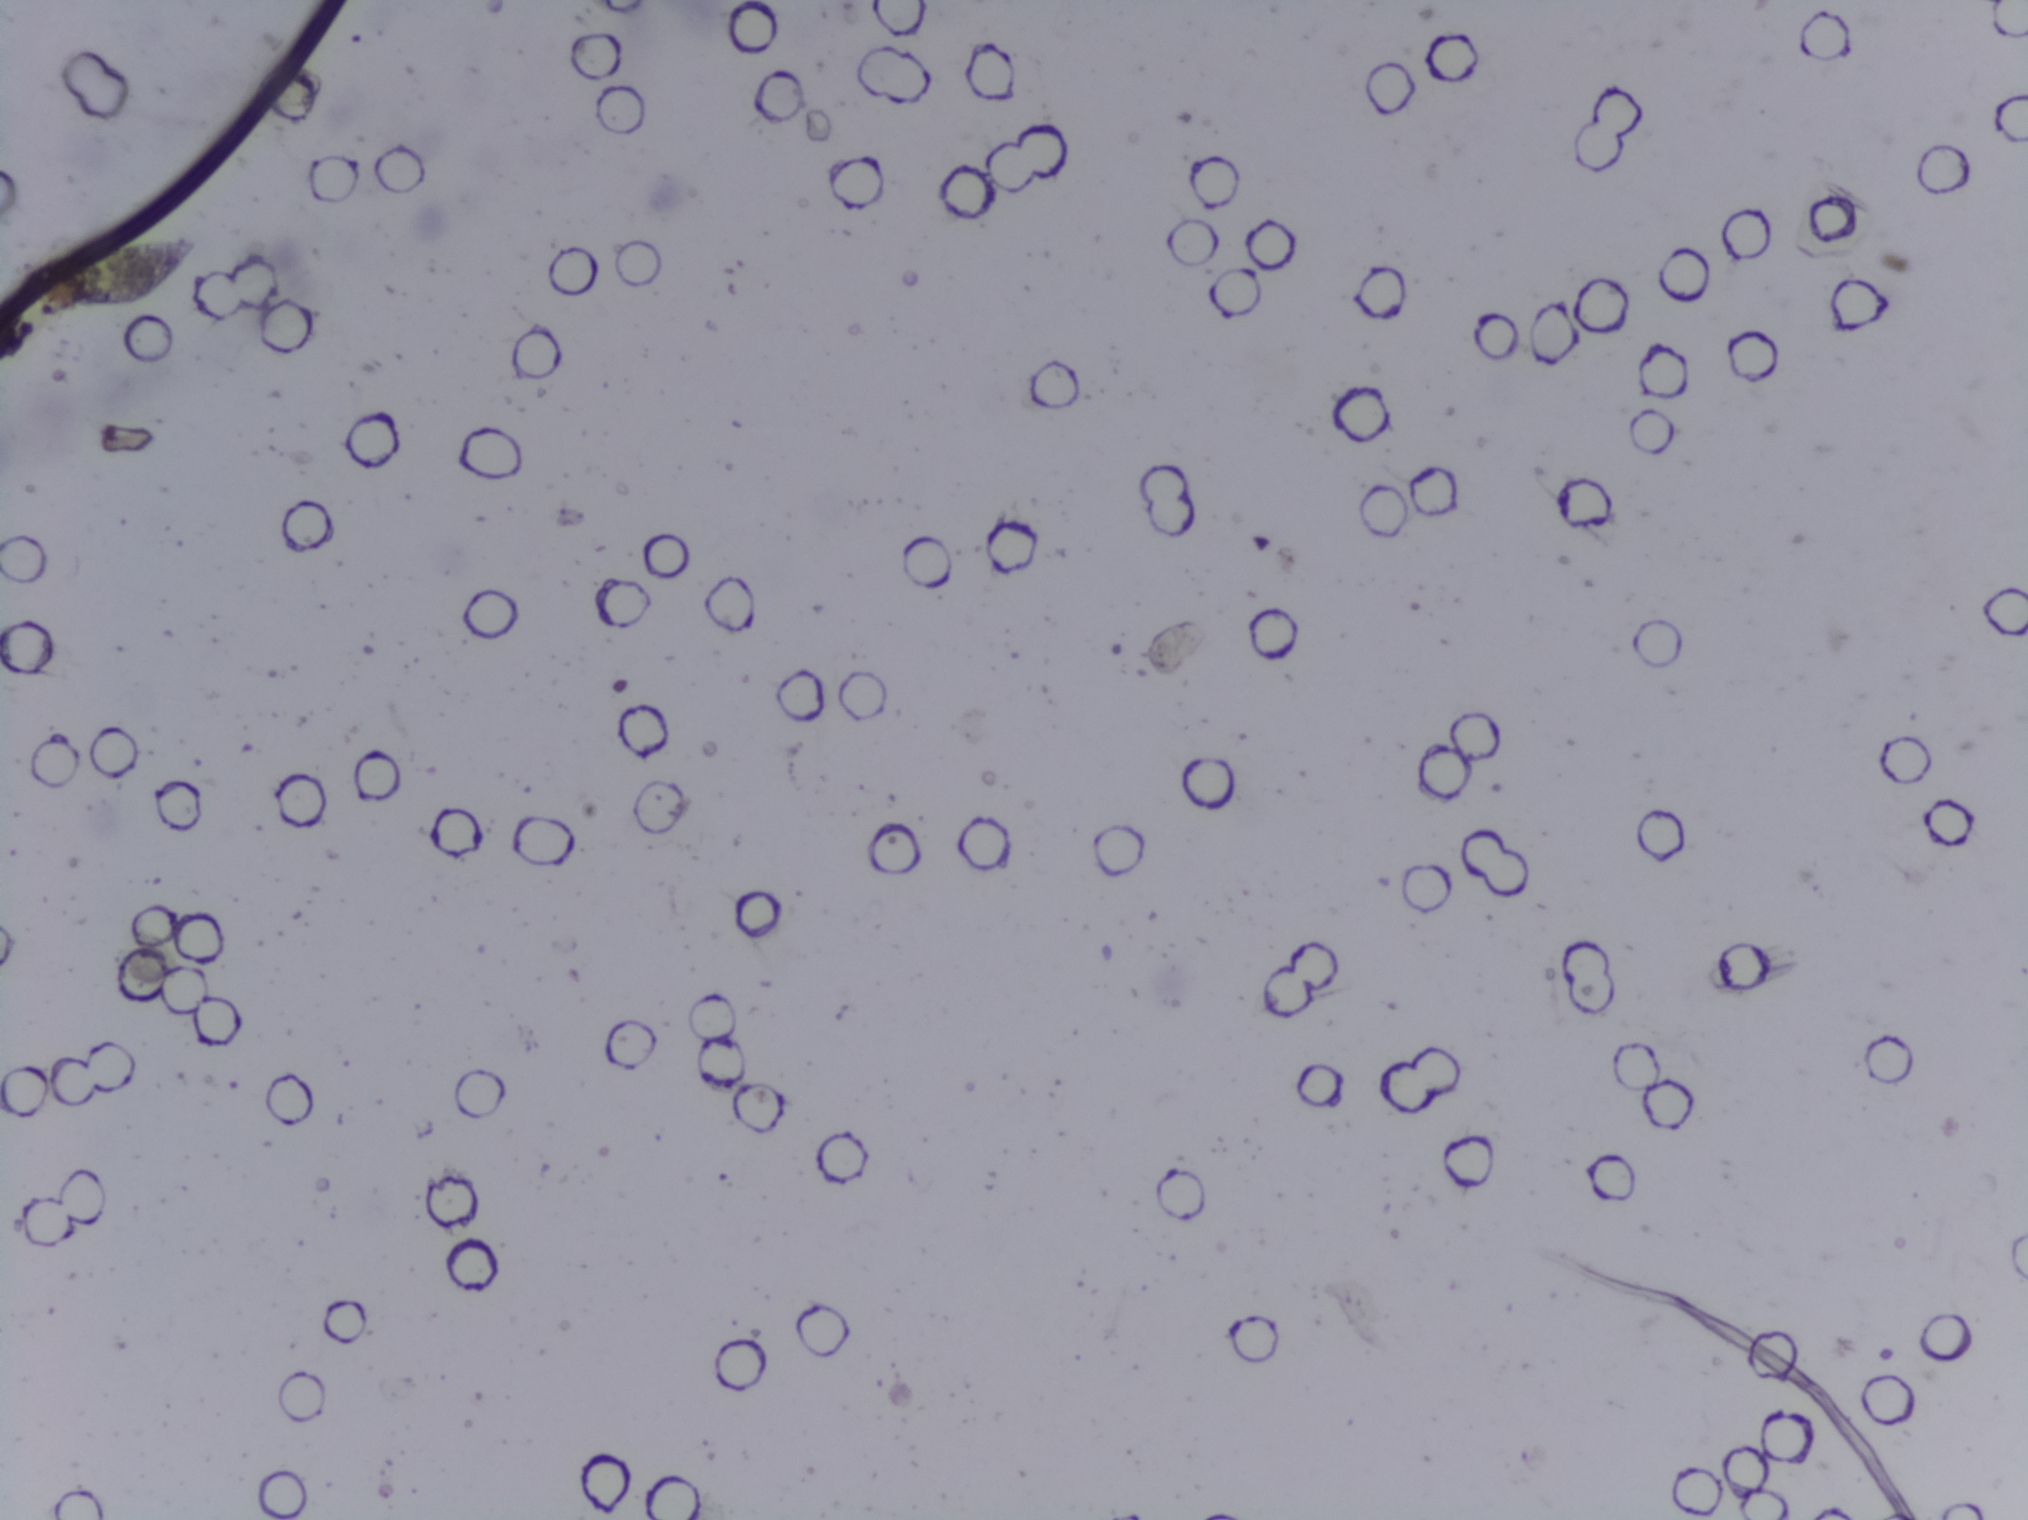
Photograph from an automated digital microscope: urine filter membrane, 4× objective.
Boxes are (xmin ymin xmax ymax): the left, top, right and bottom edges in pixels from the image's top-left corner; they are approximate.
Findings: one area outlined as Schistosoma eggs. Location: (xmin=29 ymin=235 xmax=202 ymax=314). Marked pixels, not the box around them: about 0.3% of the image. A single outlined area may contain several eggs.